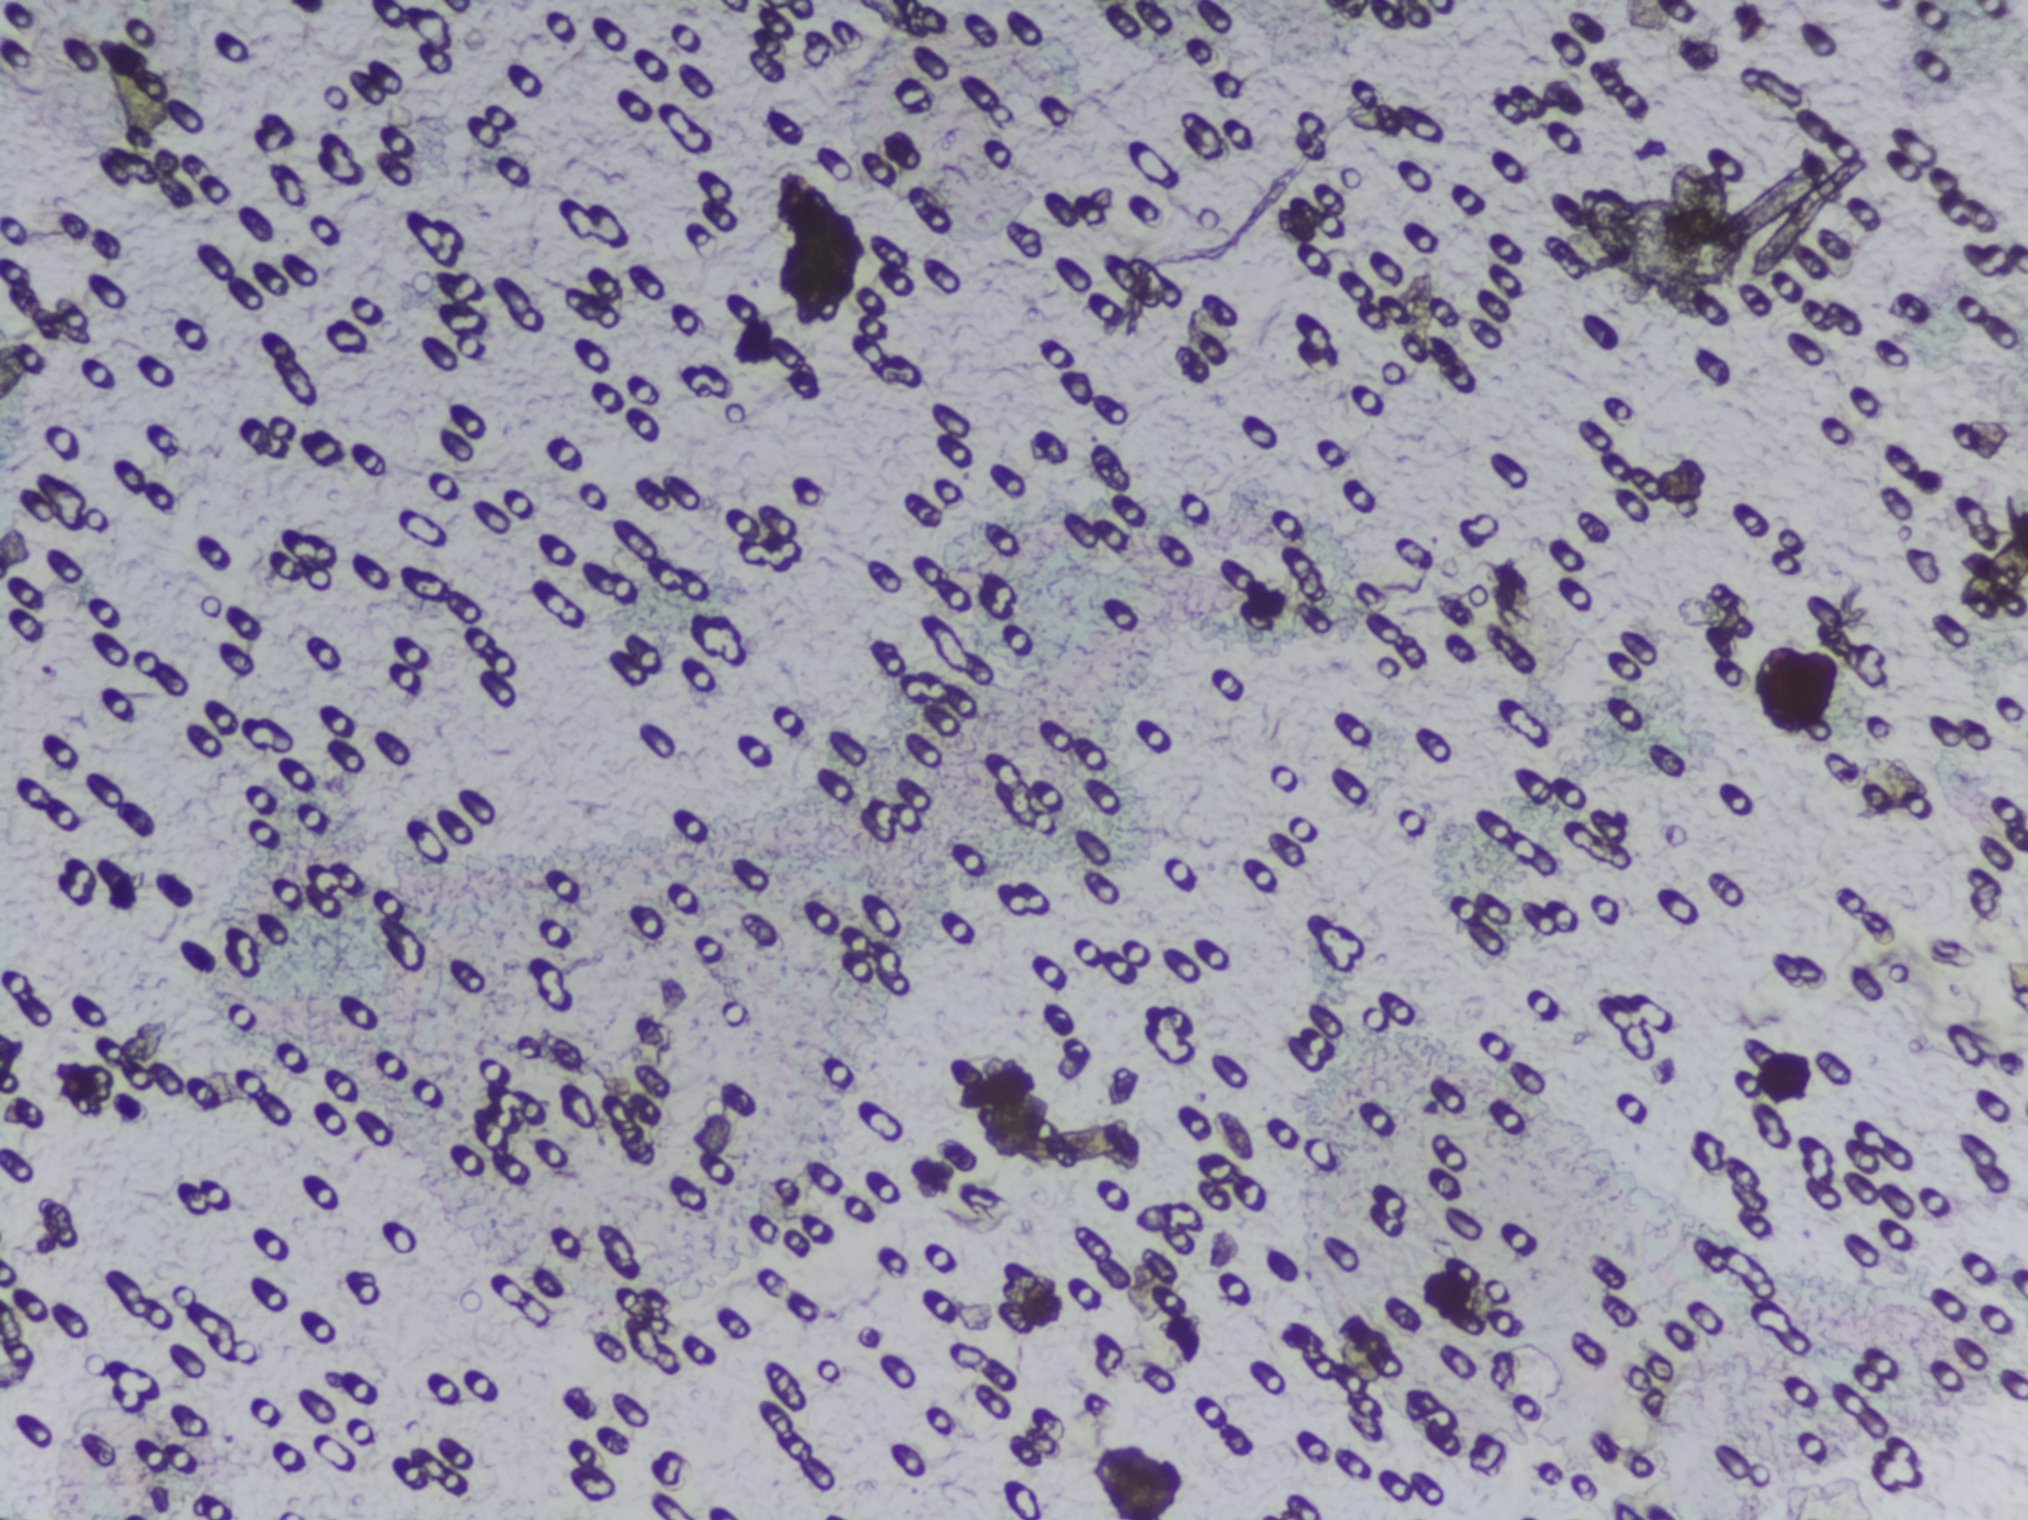
Photomicrograph of a urine filtration membrane, 4× objective. The field of view is about 1.5 mm × 1.1 mm.
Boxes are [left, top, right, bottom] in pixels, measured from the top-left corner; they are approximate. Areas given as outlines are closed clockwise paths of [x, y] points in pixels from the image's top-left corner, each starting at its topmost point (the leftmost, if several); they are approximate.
The expert annotation marks no Schistosoma egg in this field of view.